Photomicrograph of a urine filtration membrane, 4× objective.
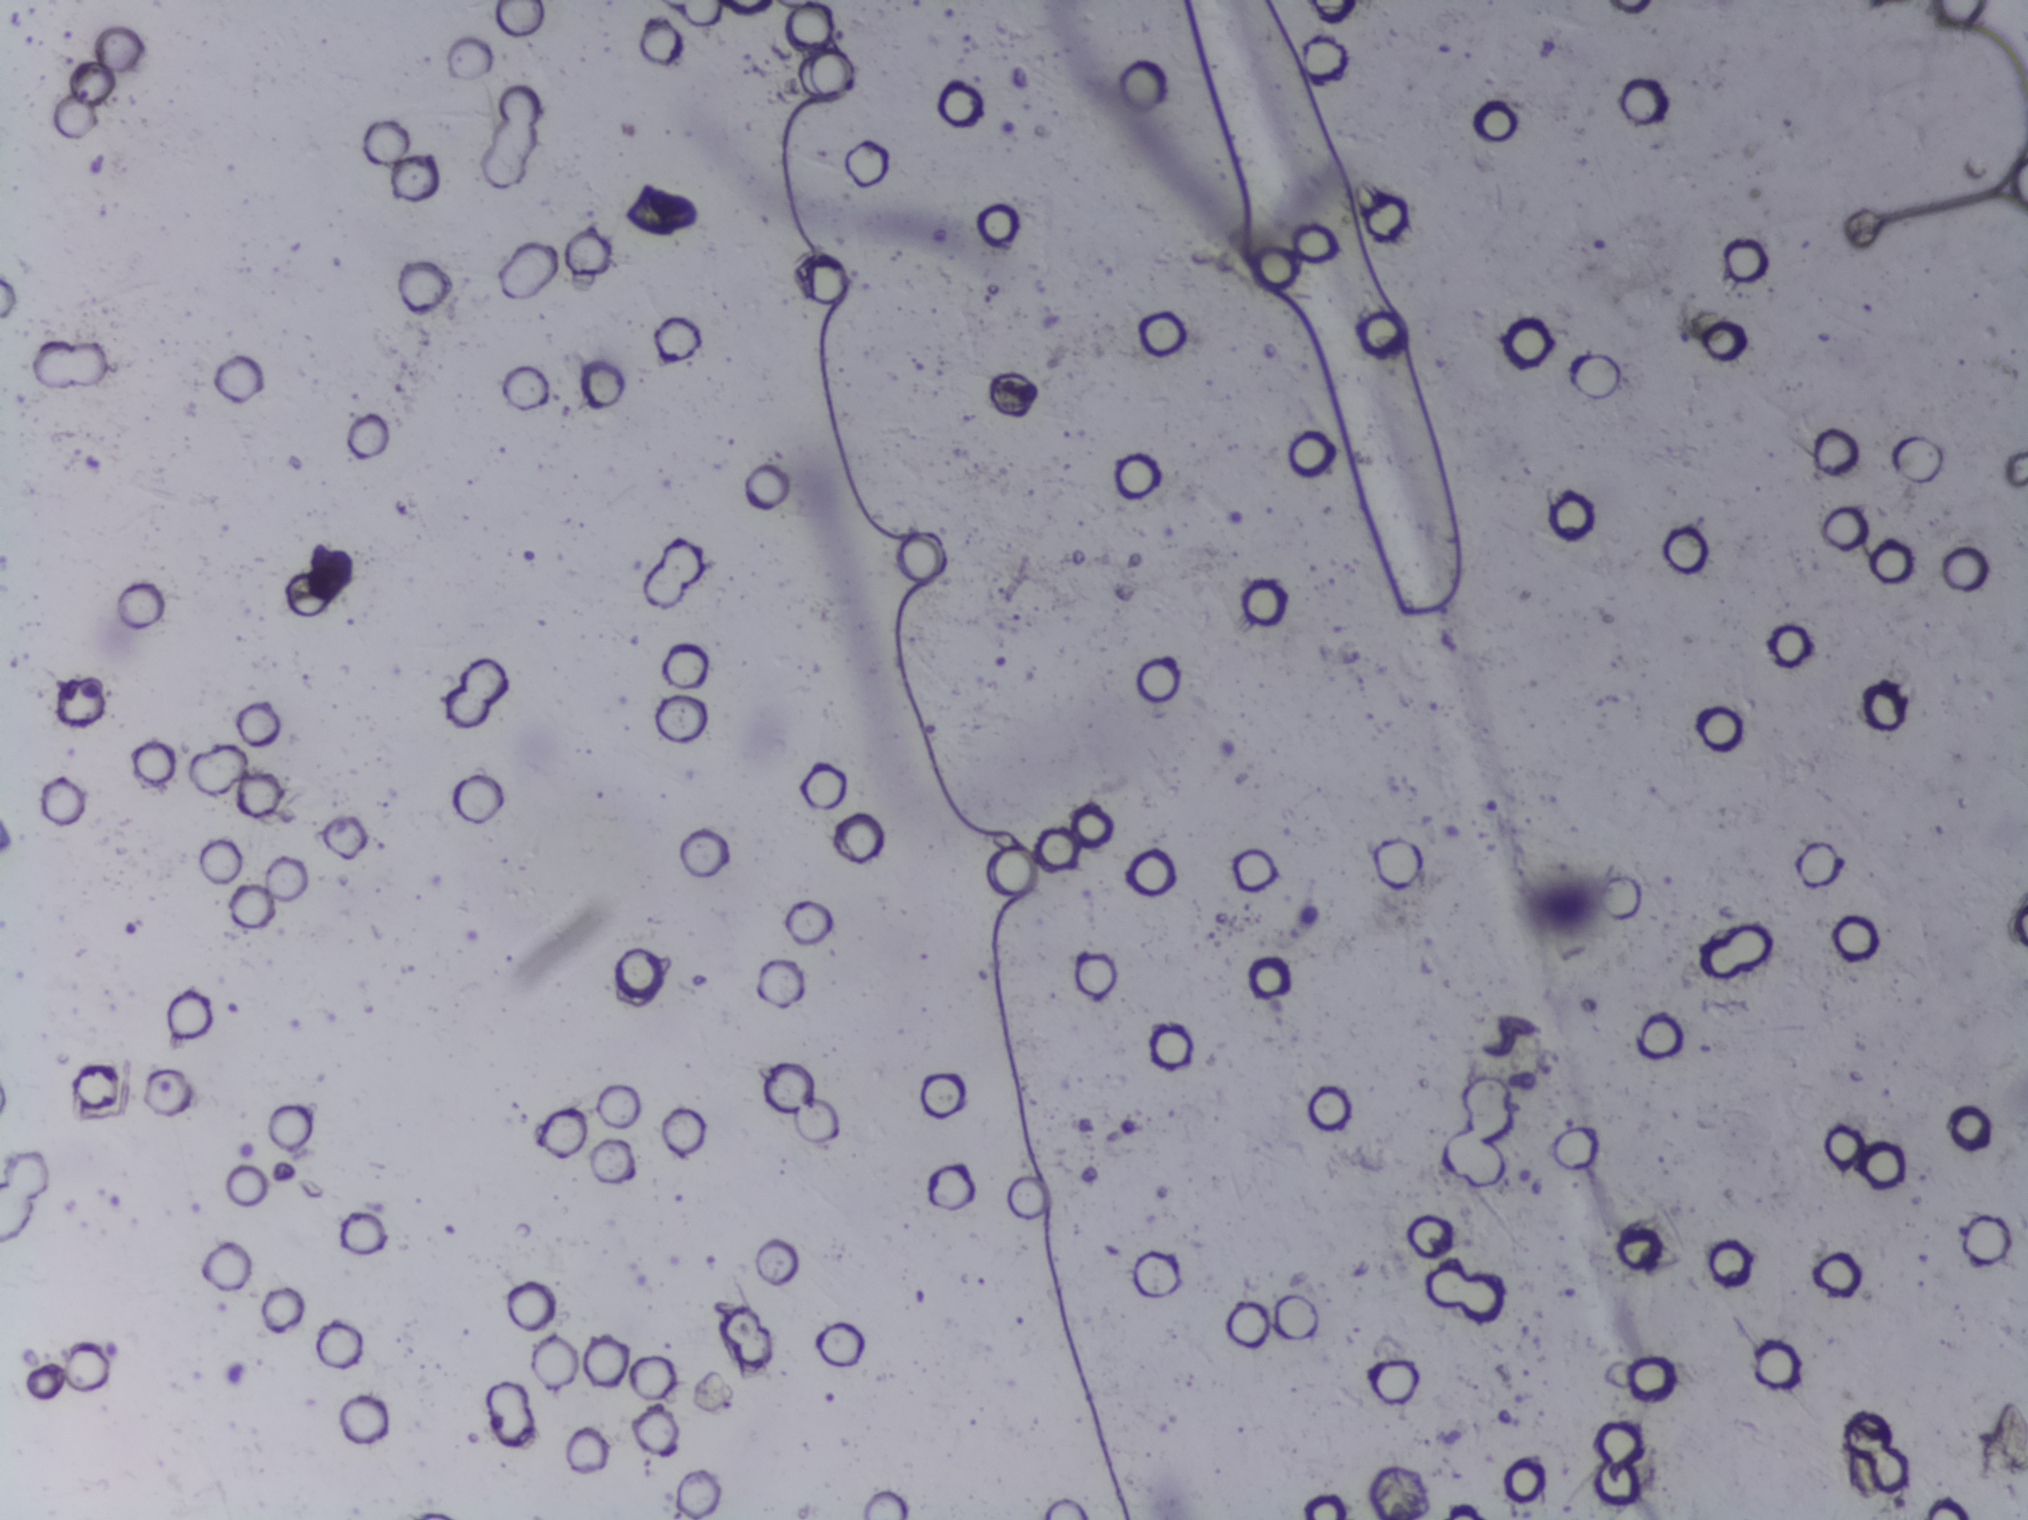
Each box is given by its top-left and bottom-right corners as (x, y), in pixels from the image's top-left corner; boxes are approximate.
No Schistosoma egg is outlined in this image's expert annotation.